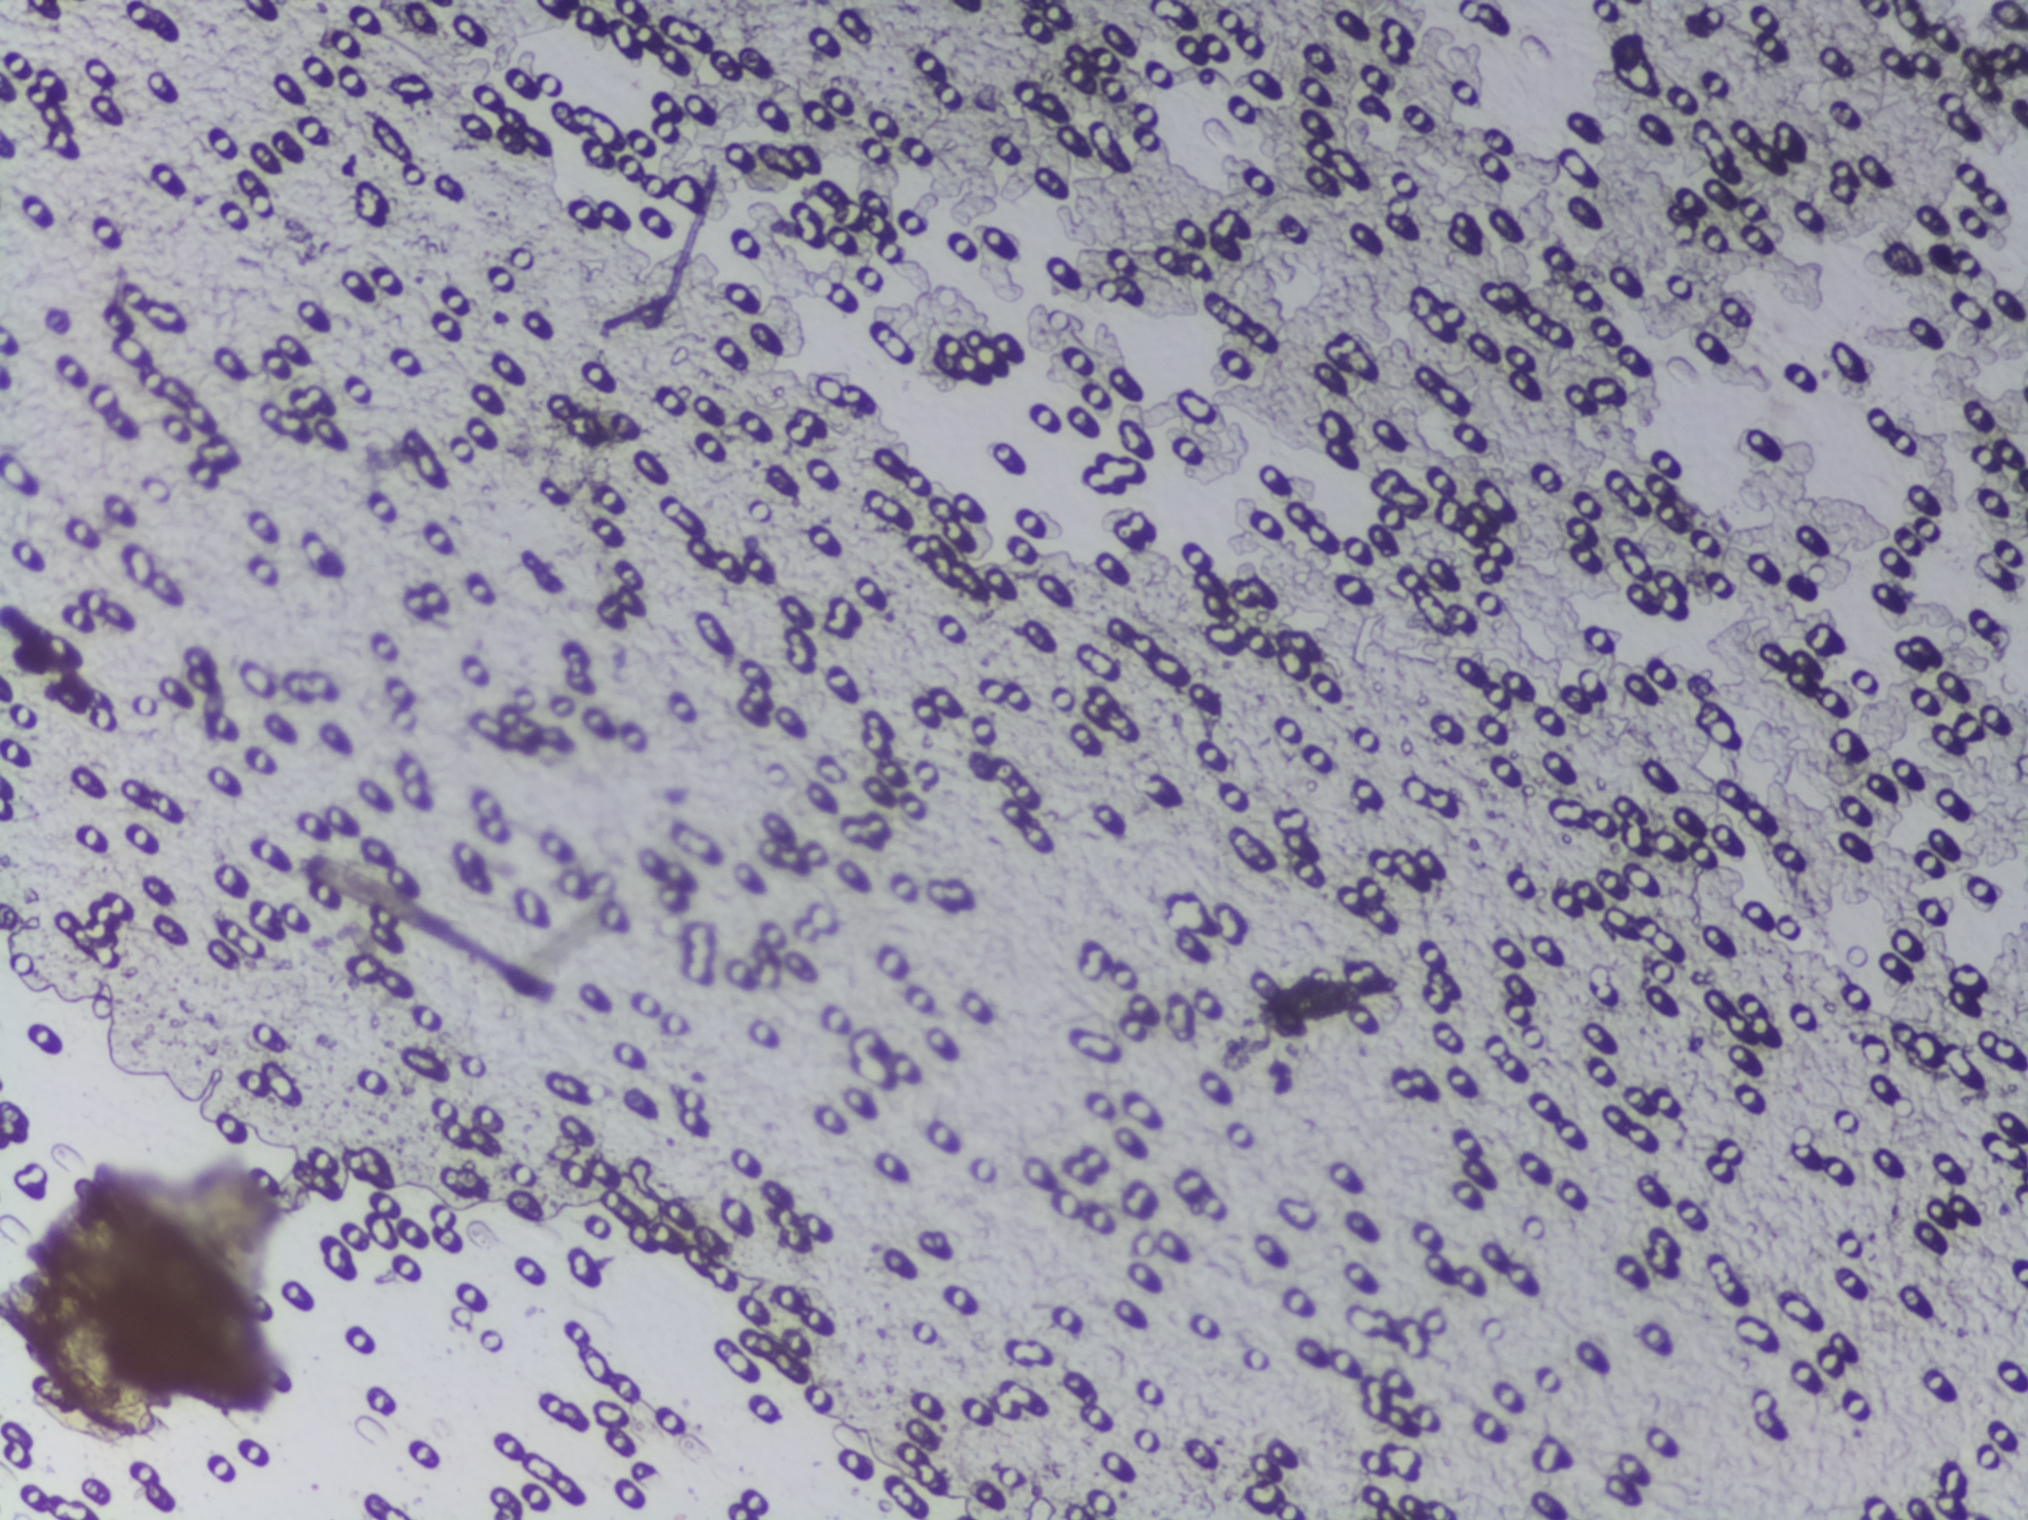
Urine filtration membrane under a 4× objective, photographed by an automated digital microscope.
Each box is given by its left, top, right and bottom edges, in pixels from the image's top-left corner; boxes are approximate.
No area of this image was outlined as a Schistosoma egg.